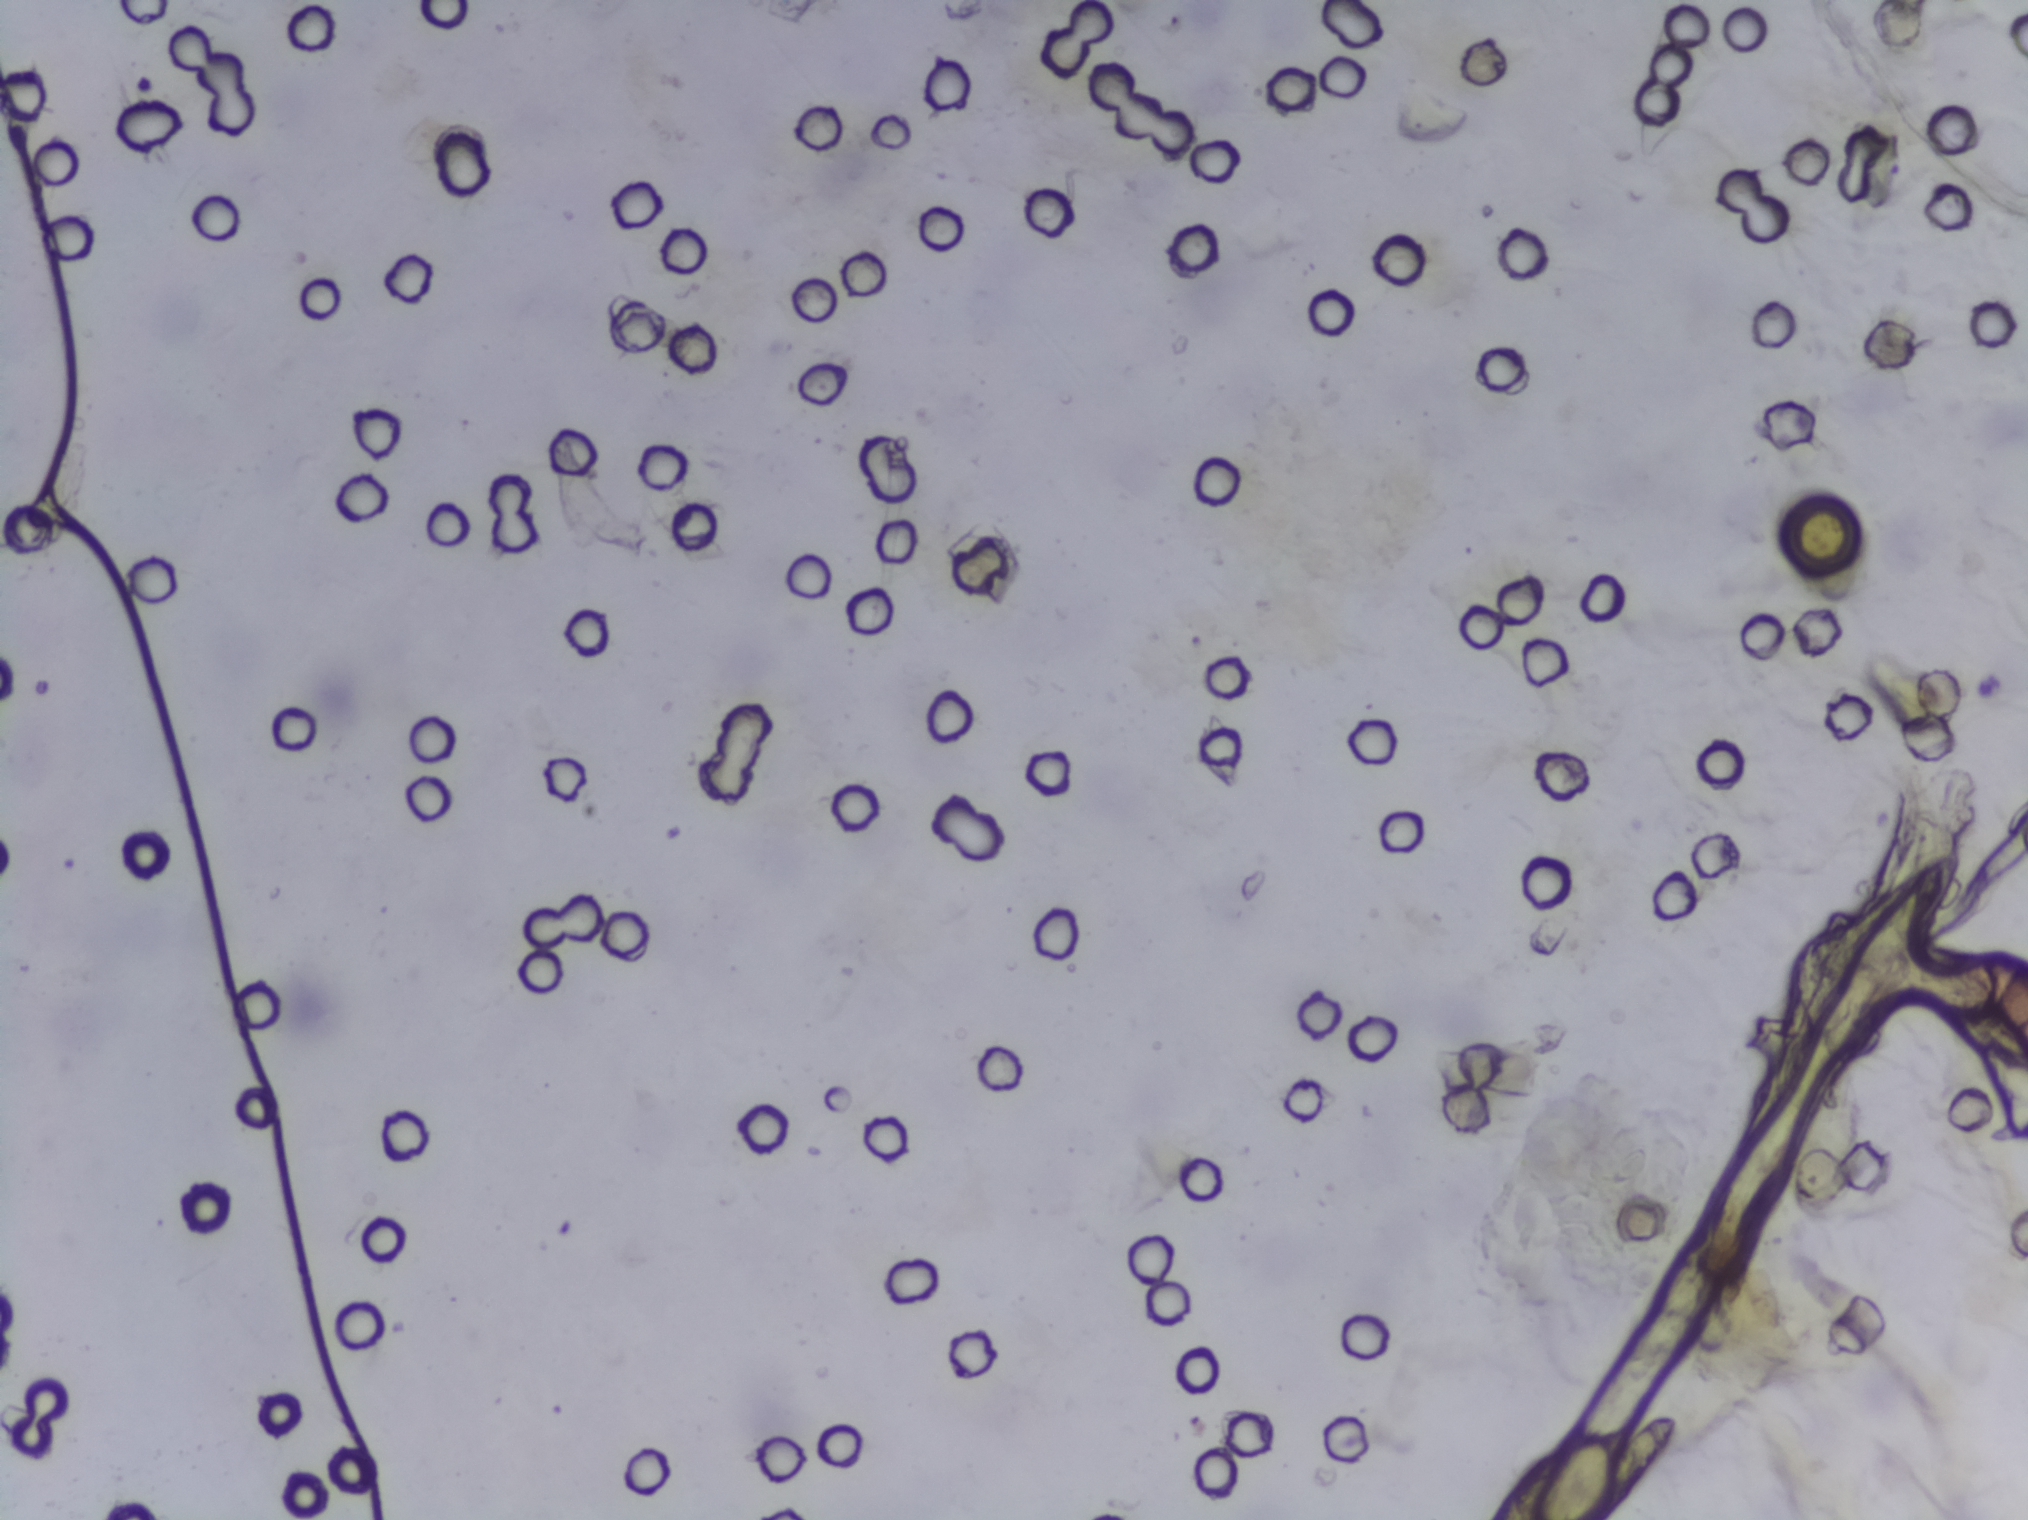
Photograph from an automated digital microscope: urine filter membrane, 4× objective. Field of view: about 1.5 mm wide and 1.1 mm high.
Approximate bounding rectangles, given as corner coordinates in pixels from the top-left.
Areas outlined as Schistosoma eggs:
1. (x1=1481, y1=1420, x2=1638, y2=1519) (reaching the bottom edge of the frame)
An outlined area can hold more than one egg.